Photomicrograph of a urine filtration membrane, 4× objective. The field of view is about 1.5 mm × 1.1 mm.
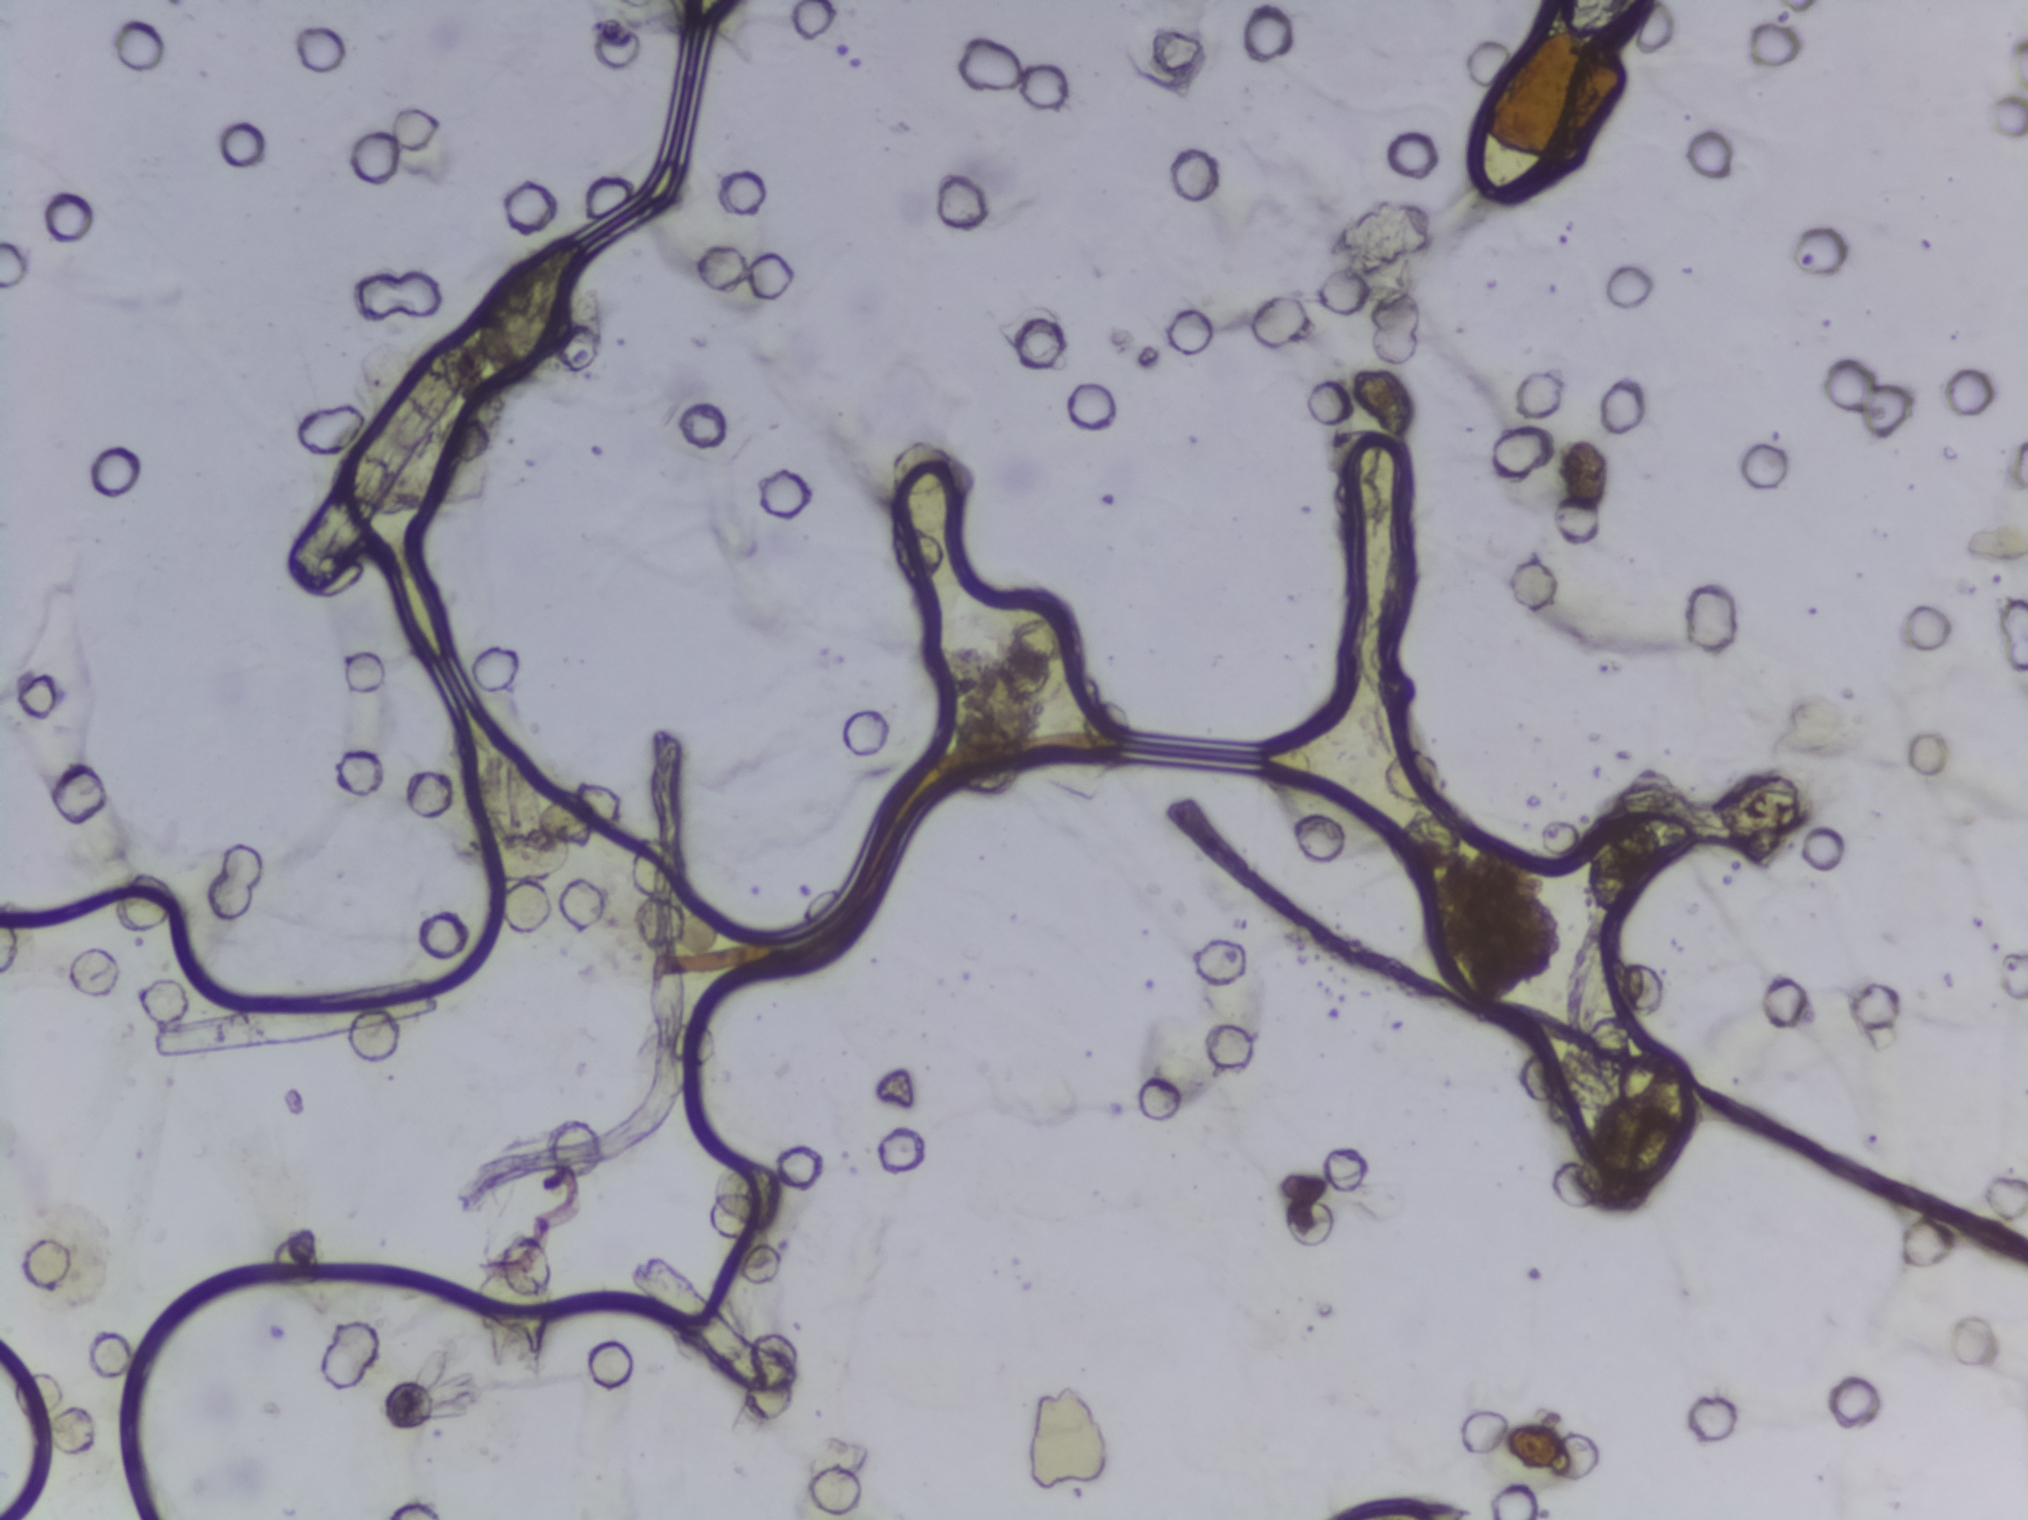
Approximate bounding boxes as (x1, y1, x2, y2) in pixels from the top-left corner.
Schistosoma eggs: none outlined.